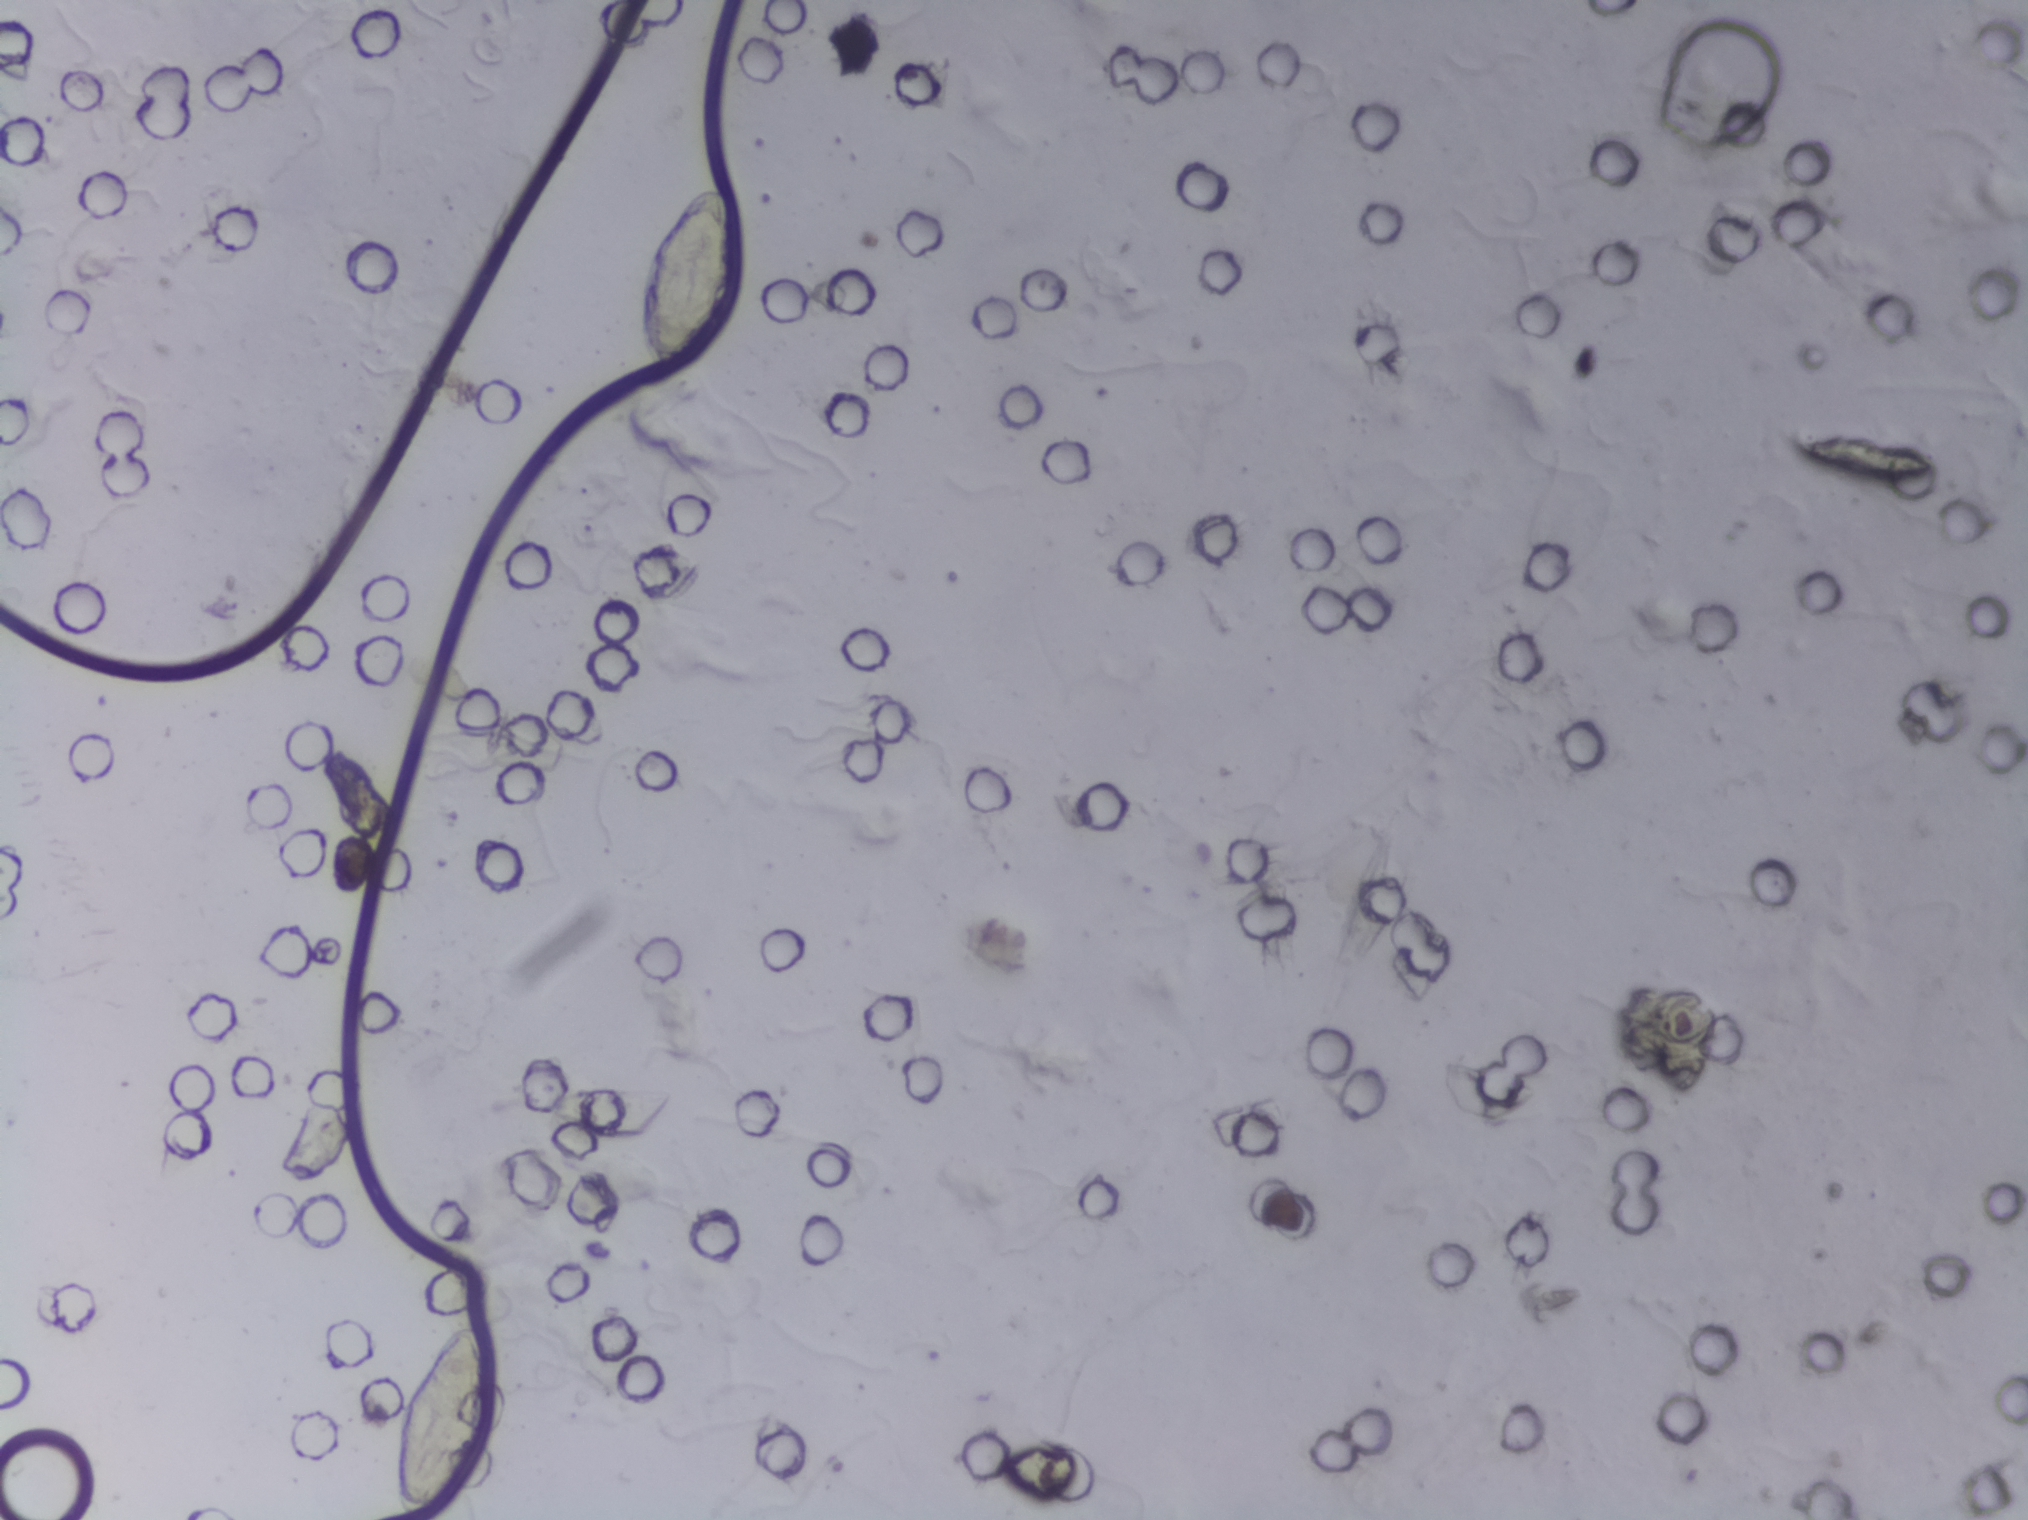
Urine filtration membrane under a 4× objective, photographed by an automated digital microscope. The field of view is about 1.5 mm × 1.1 mm.
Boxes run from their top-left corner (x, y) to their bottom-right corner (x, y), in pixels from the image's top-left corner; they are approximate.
Schistosoma eggs are outlined in two areas of this image, listed from left to right: (394, 1320) to (485, 1513) and (634, 183) to (734, 366). An outlined area can hold more than one egg.